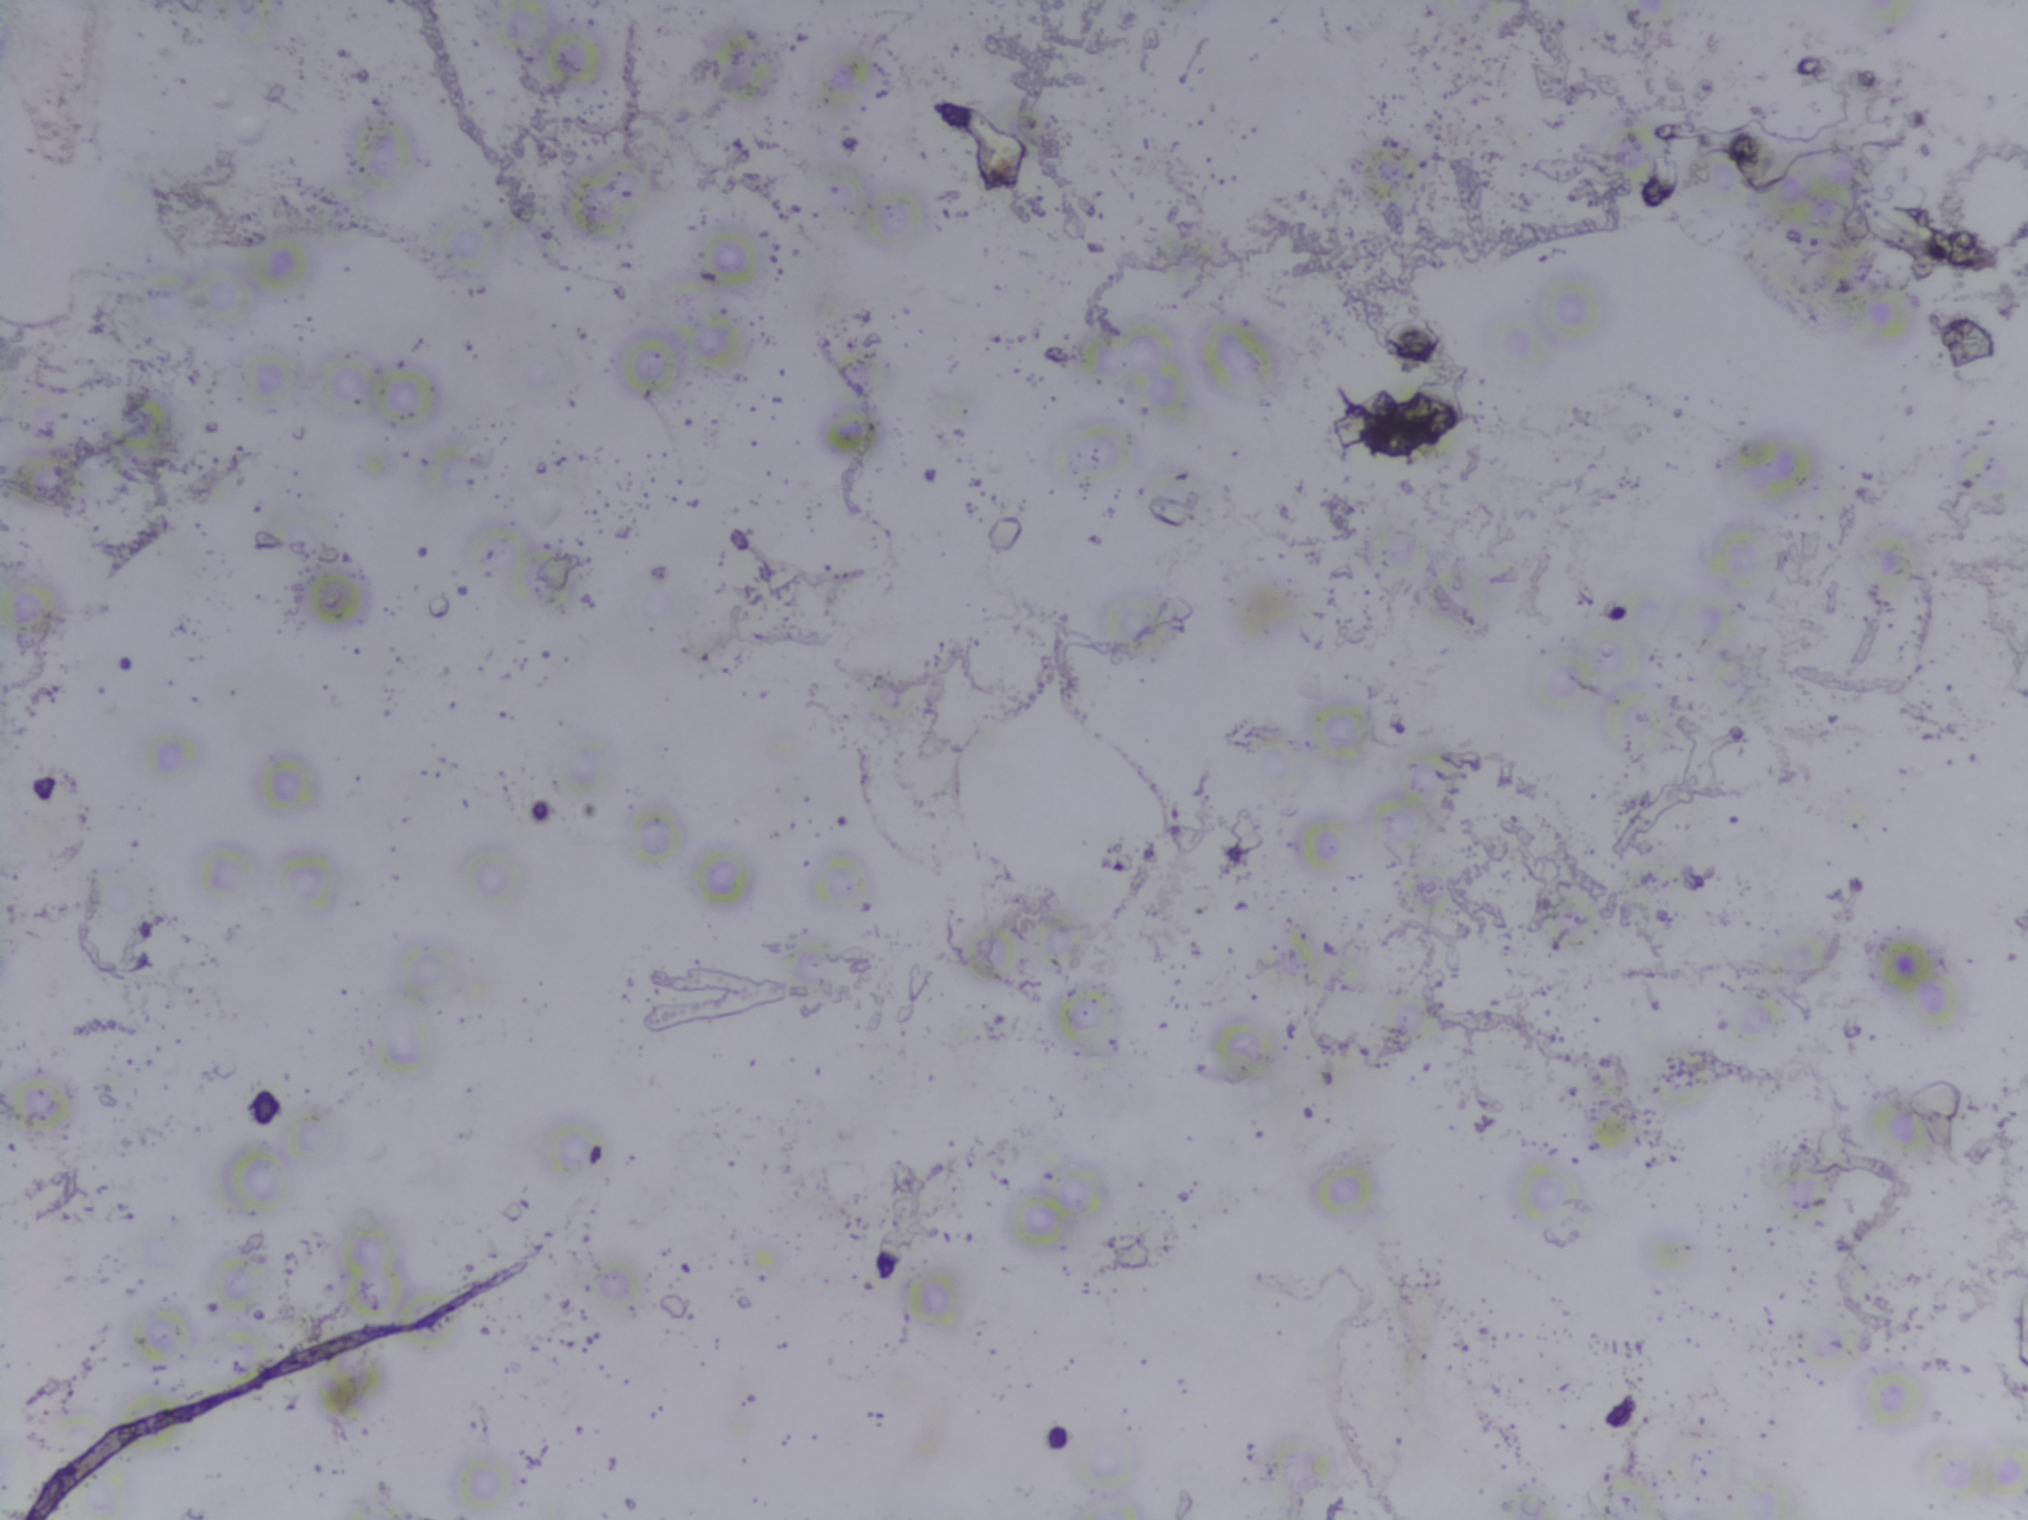
Microscope photograph (4× objective) of a membrane that a urine sample was filtered through.
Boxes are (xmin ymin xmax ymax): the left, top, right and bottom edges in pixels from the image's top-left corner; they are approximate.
No area of this image was outlined as a Schistosoma egg.